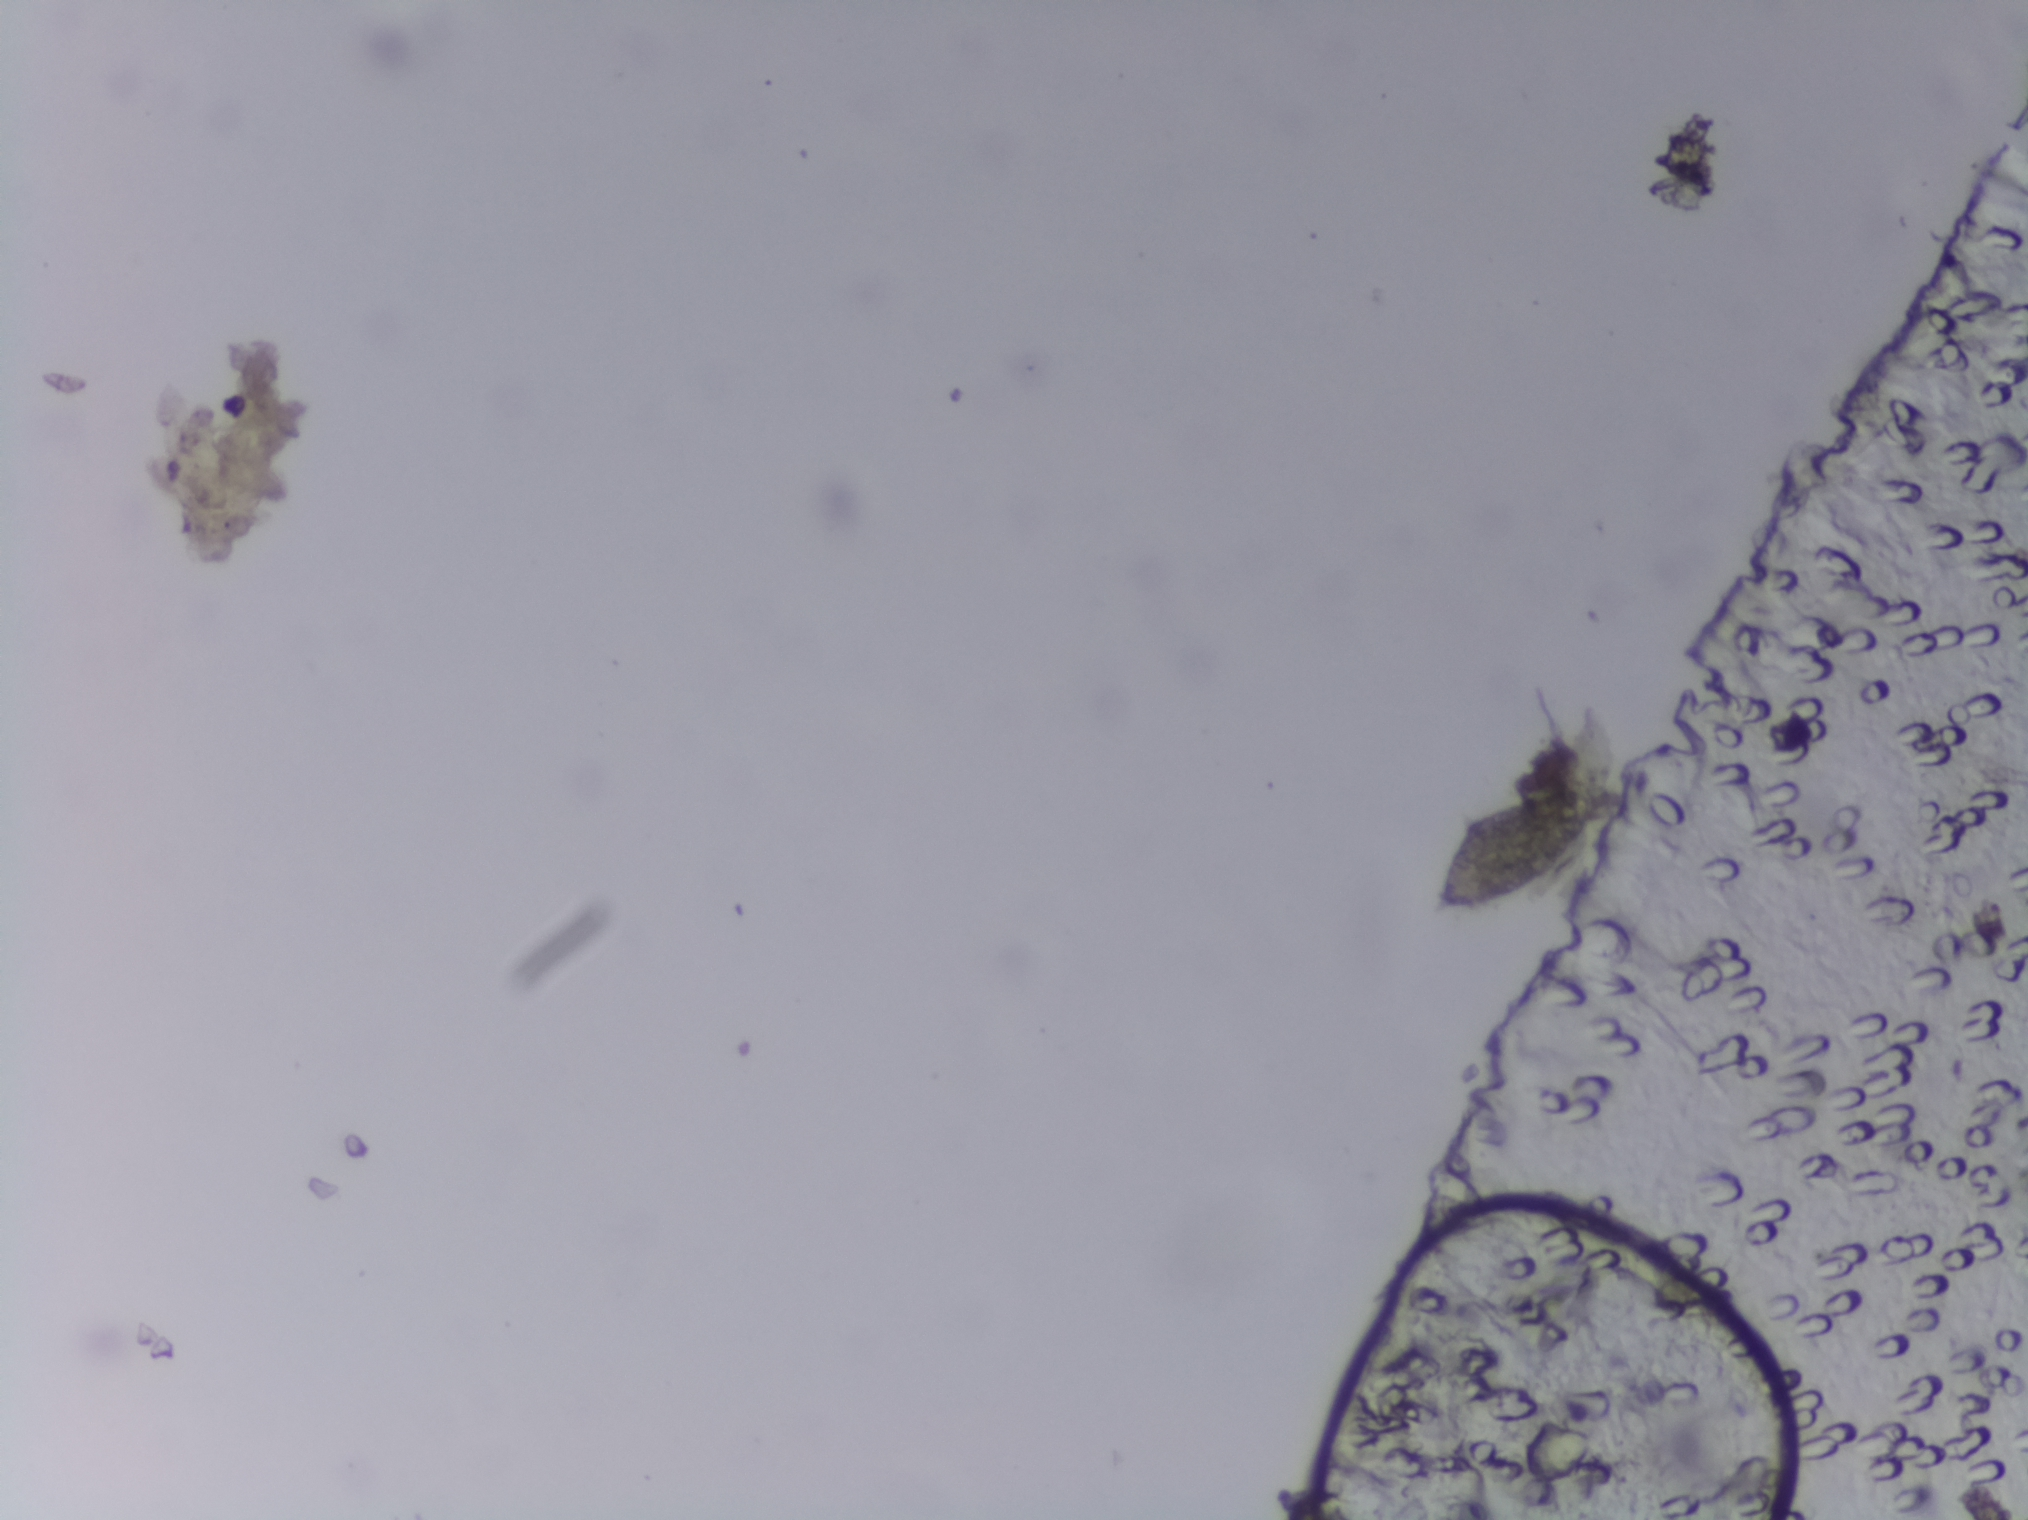
Photomicrograph of a urine filtration membrane, 4× objective. Field of view: about 1.5 mm wide and 1.1 mm high.
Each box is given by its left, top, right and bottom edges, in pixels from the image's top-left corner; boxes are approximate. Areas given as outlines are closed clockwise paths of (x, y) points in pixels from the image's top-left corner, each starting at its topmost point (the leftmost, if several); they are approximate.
No Schistosoma egg is outlined in this image's expert annotation.